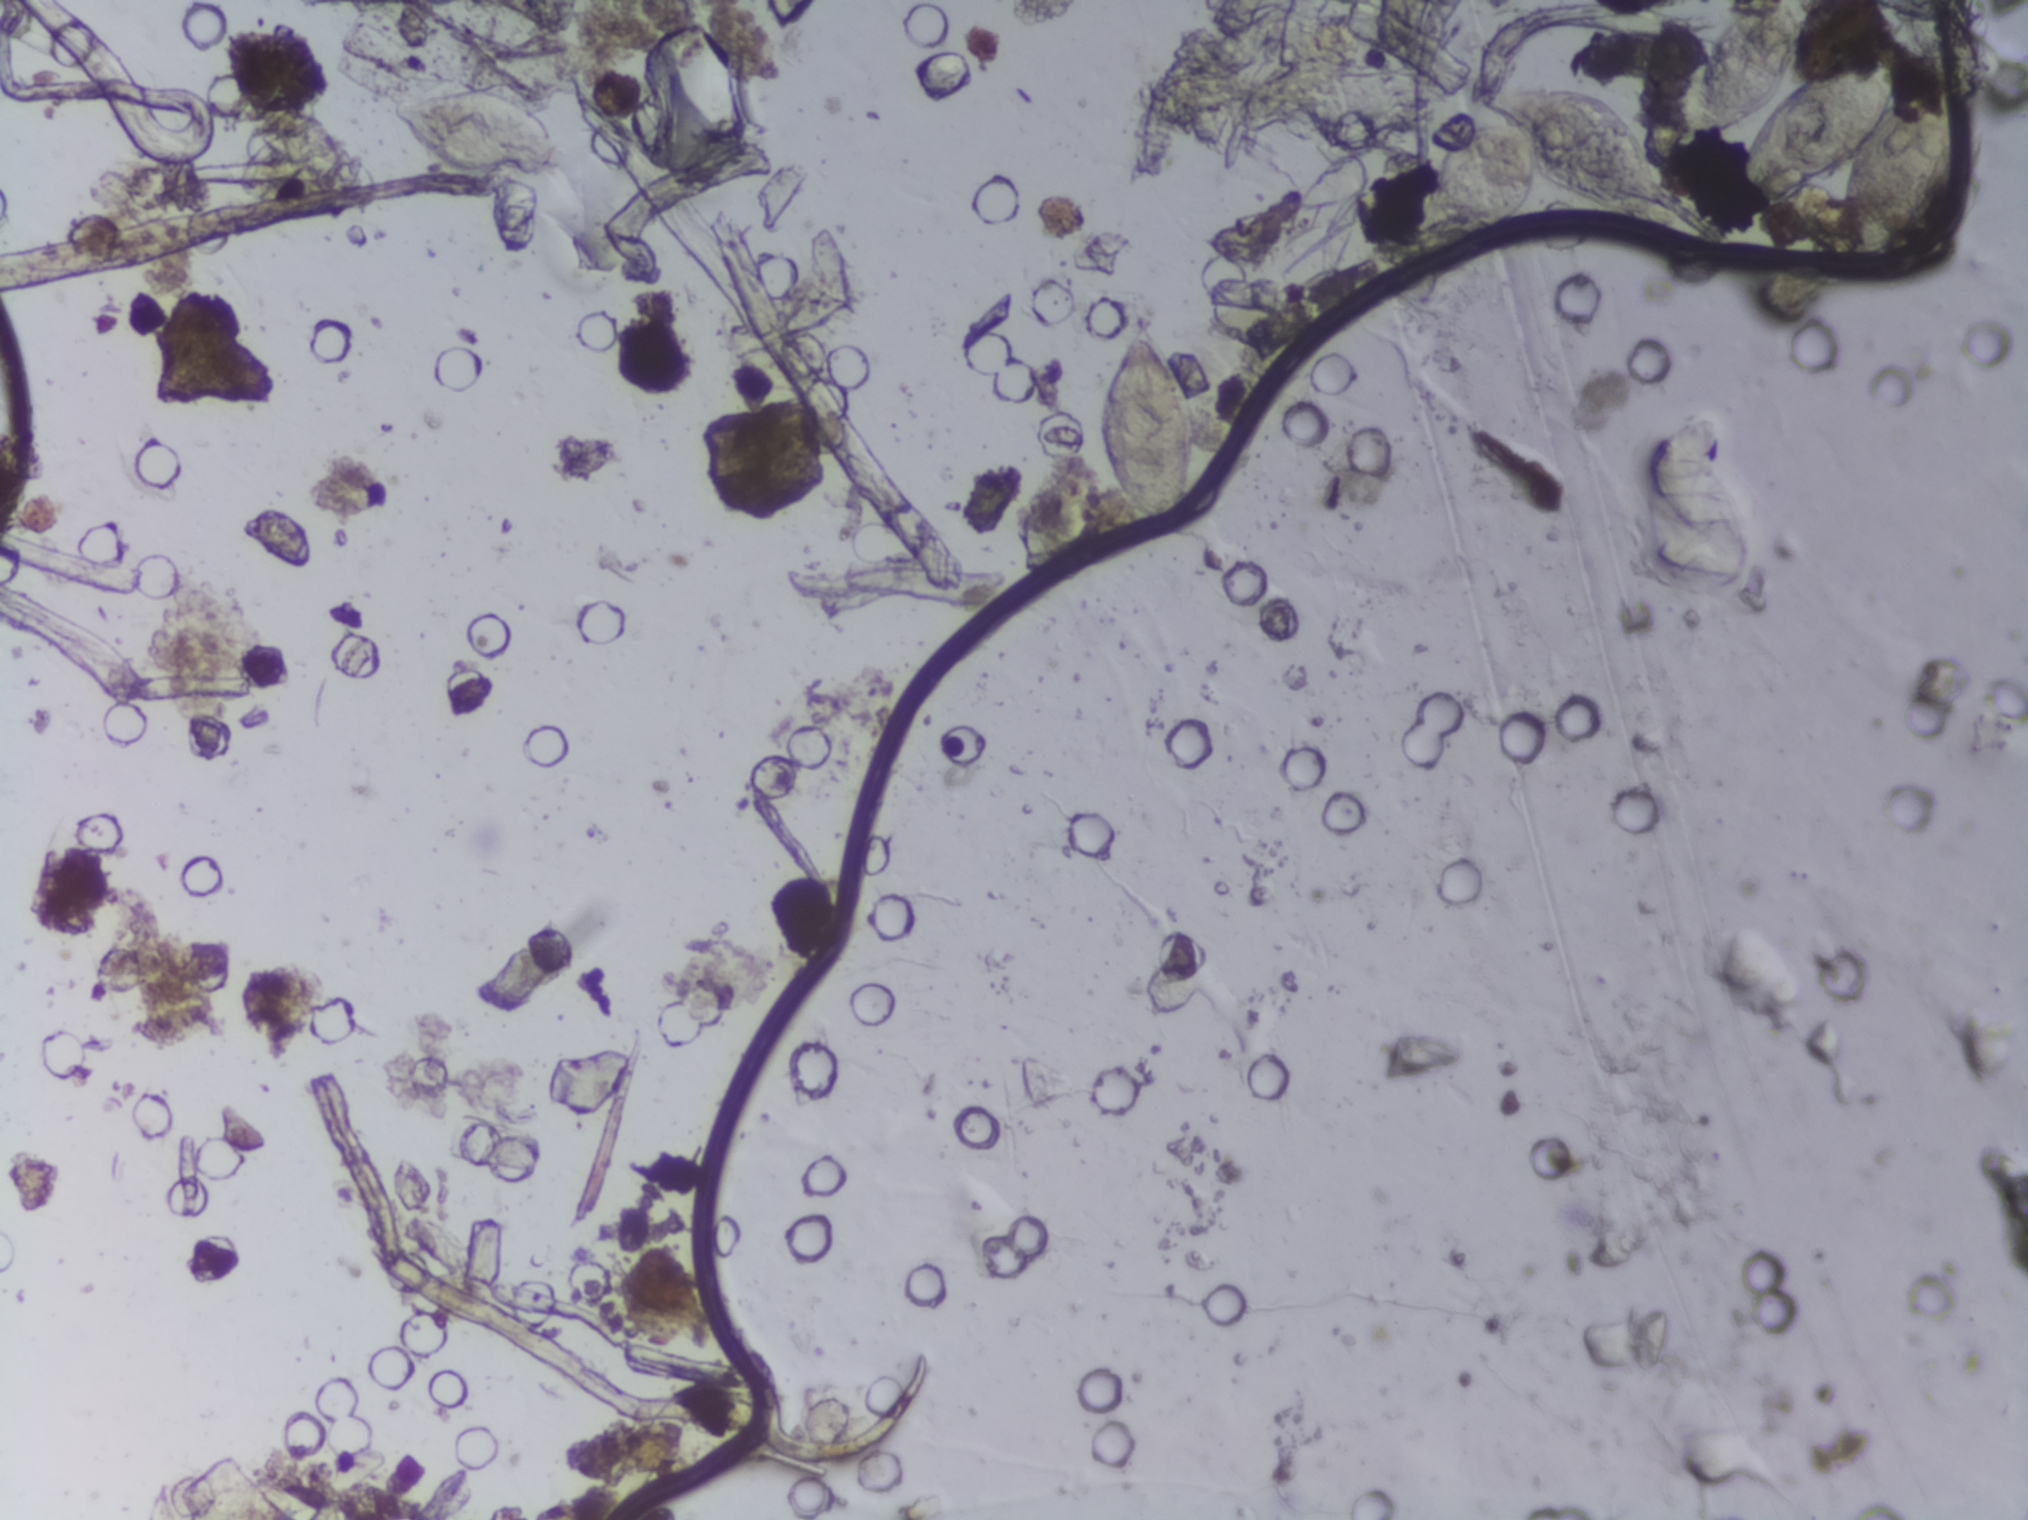
Microscope photograph (4× objective) of a membrane that a urine sample was filtered through.
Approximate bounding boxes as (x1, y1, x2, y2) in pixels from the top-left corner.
Schistosoma egg areas, outlined: (386, 86, 560, 175); (1093, 316, 1196, 535); (1408, 82, 1674, 252); (1675, 0, 2005, 265) (eggs clustered together; reaching the top edge of the frame). Marked pixels, not the boxes around them: about 3.5% of the image. Eggs that touch can end up inside the same outlined area.